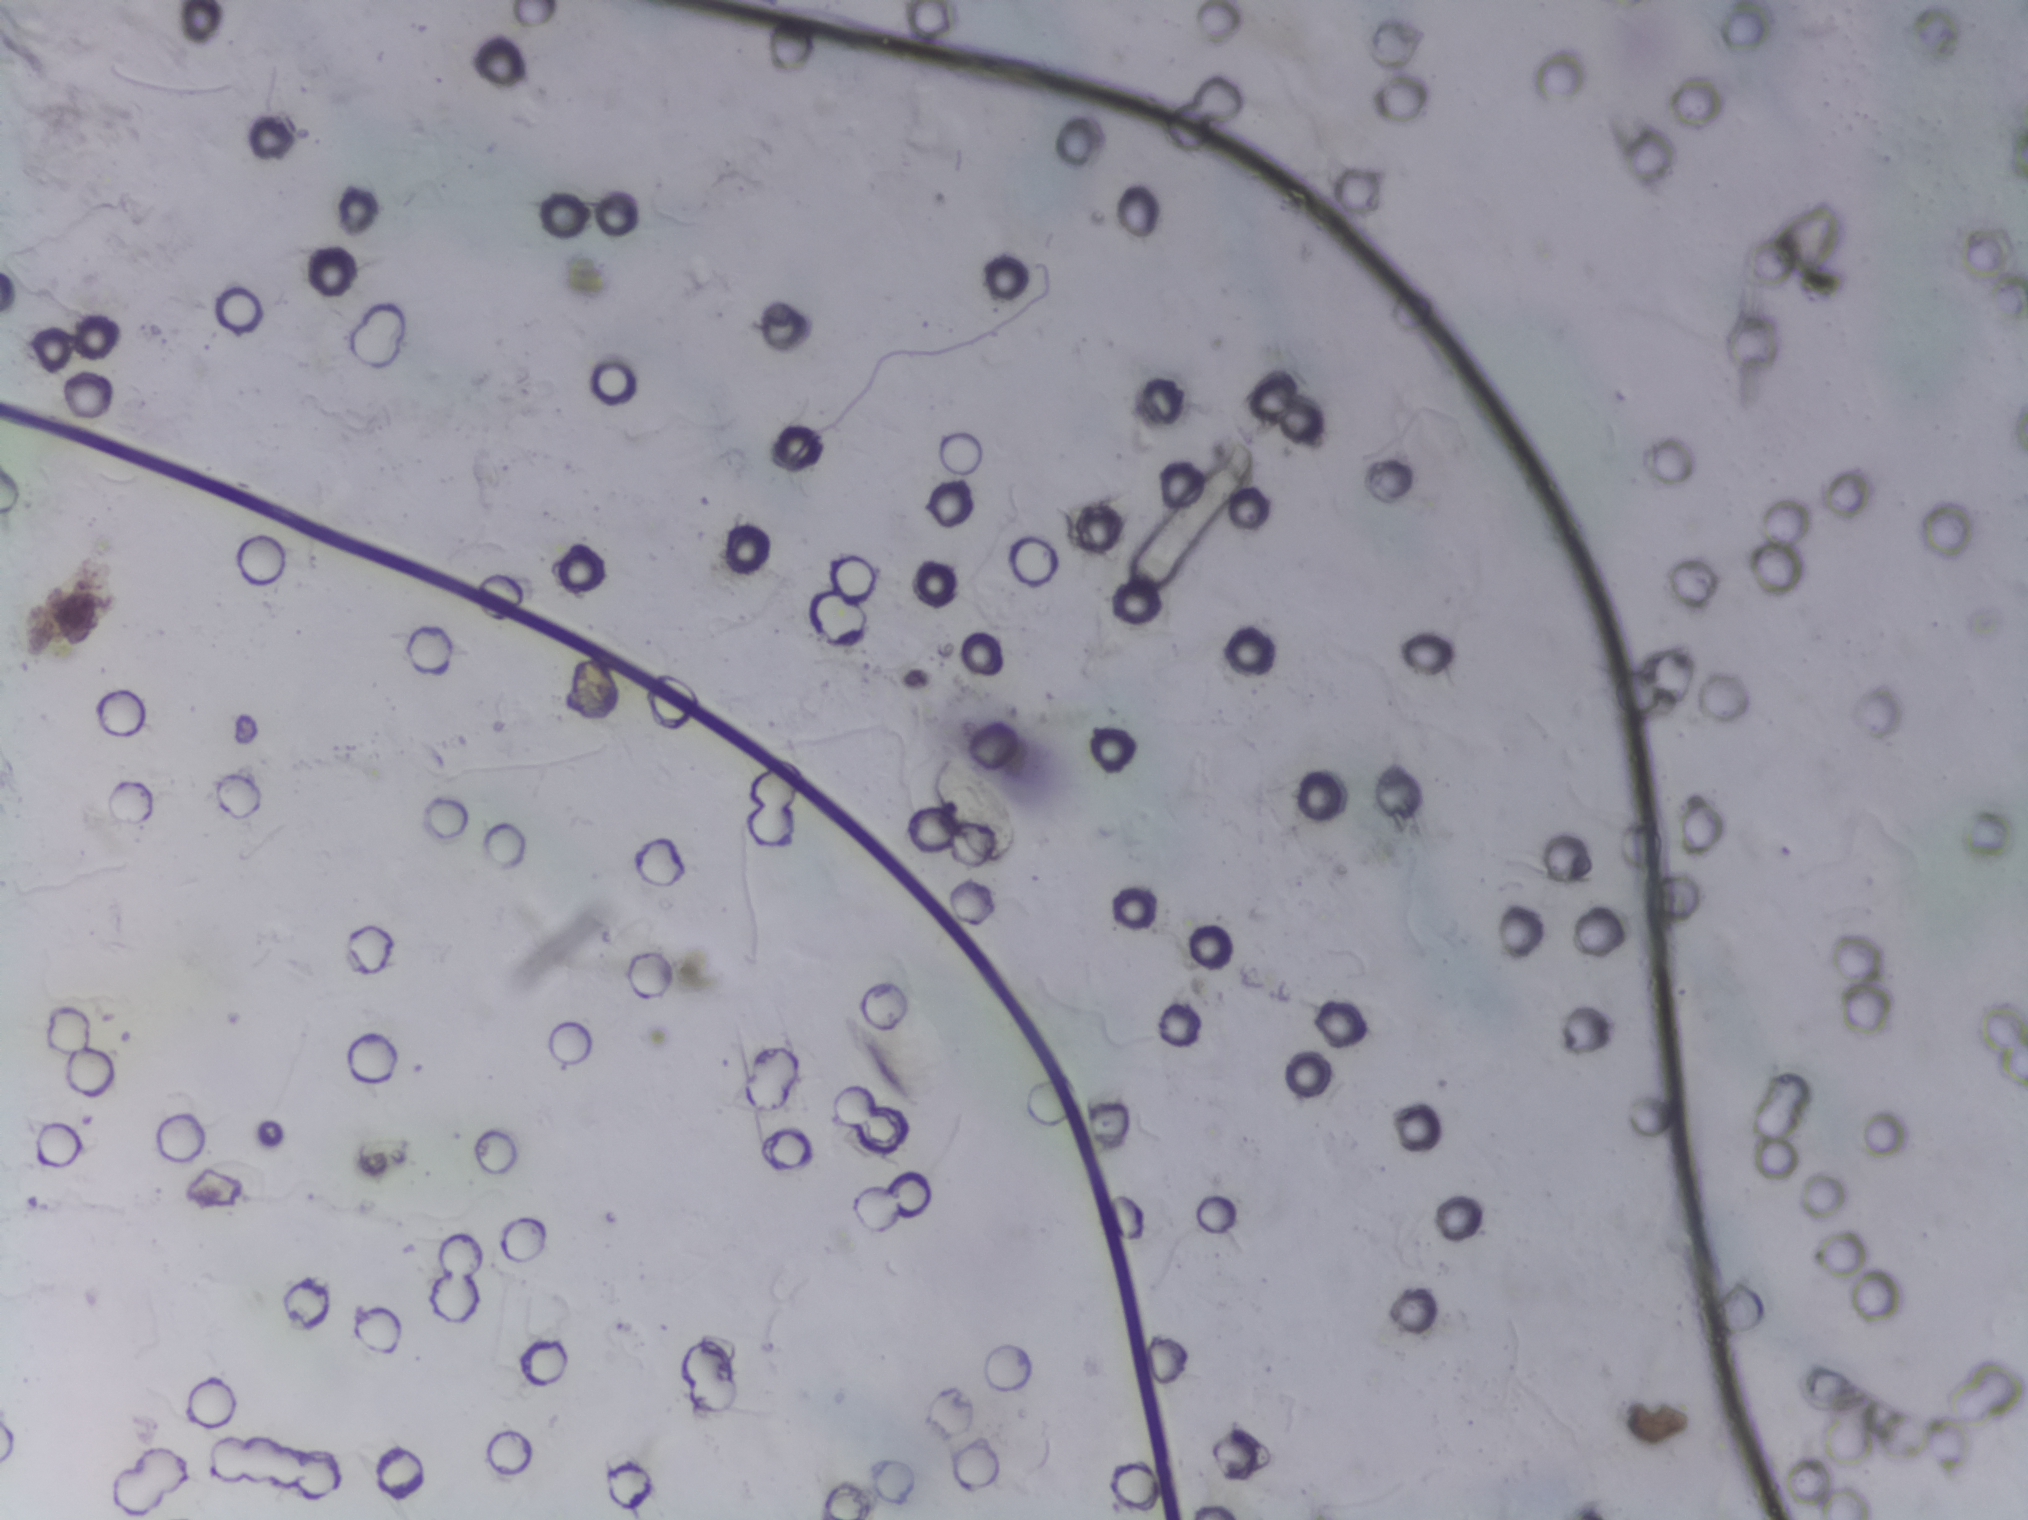
One field of view of a urine filter membrane, 4× objective, 2028 × 1520 pixels.
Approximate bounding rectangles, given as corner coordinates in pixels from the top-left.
The expert annotation marks no Schistosoma egg in this field of view.